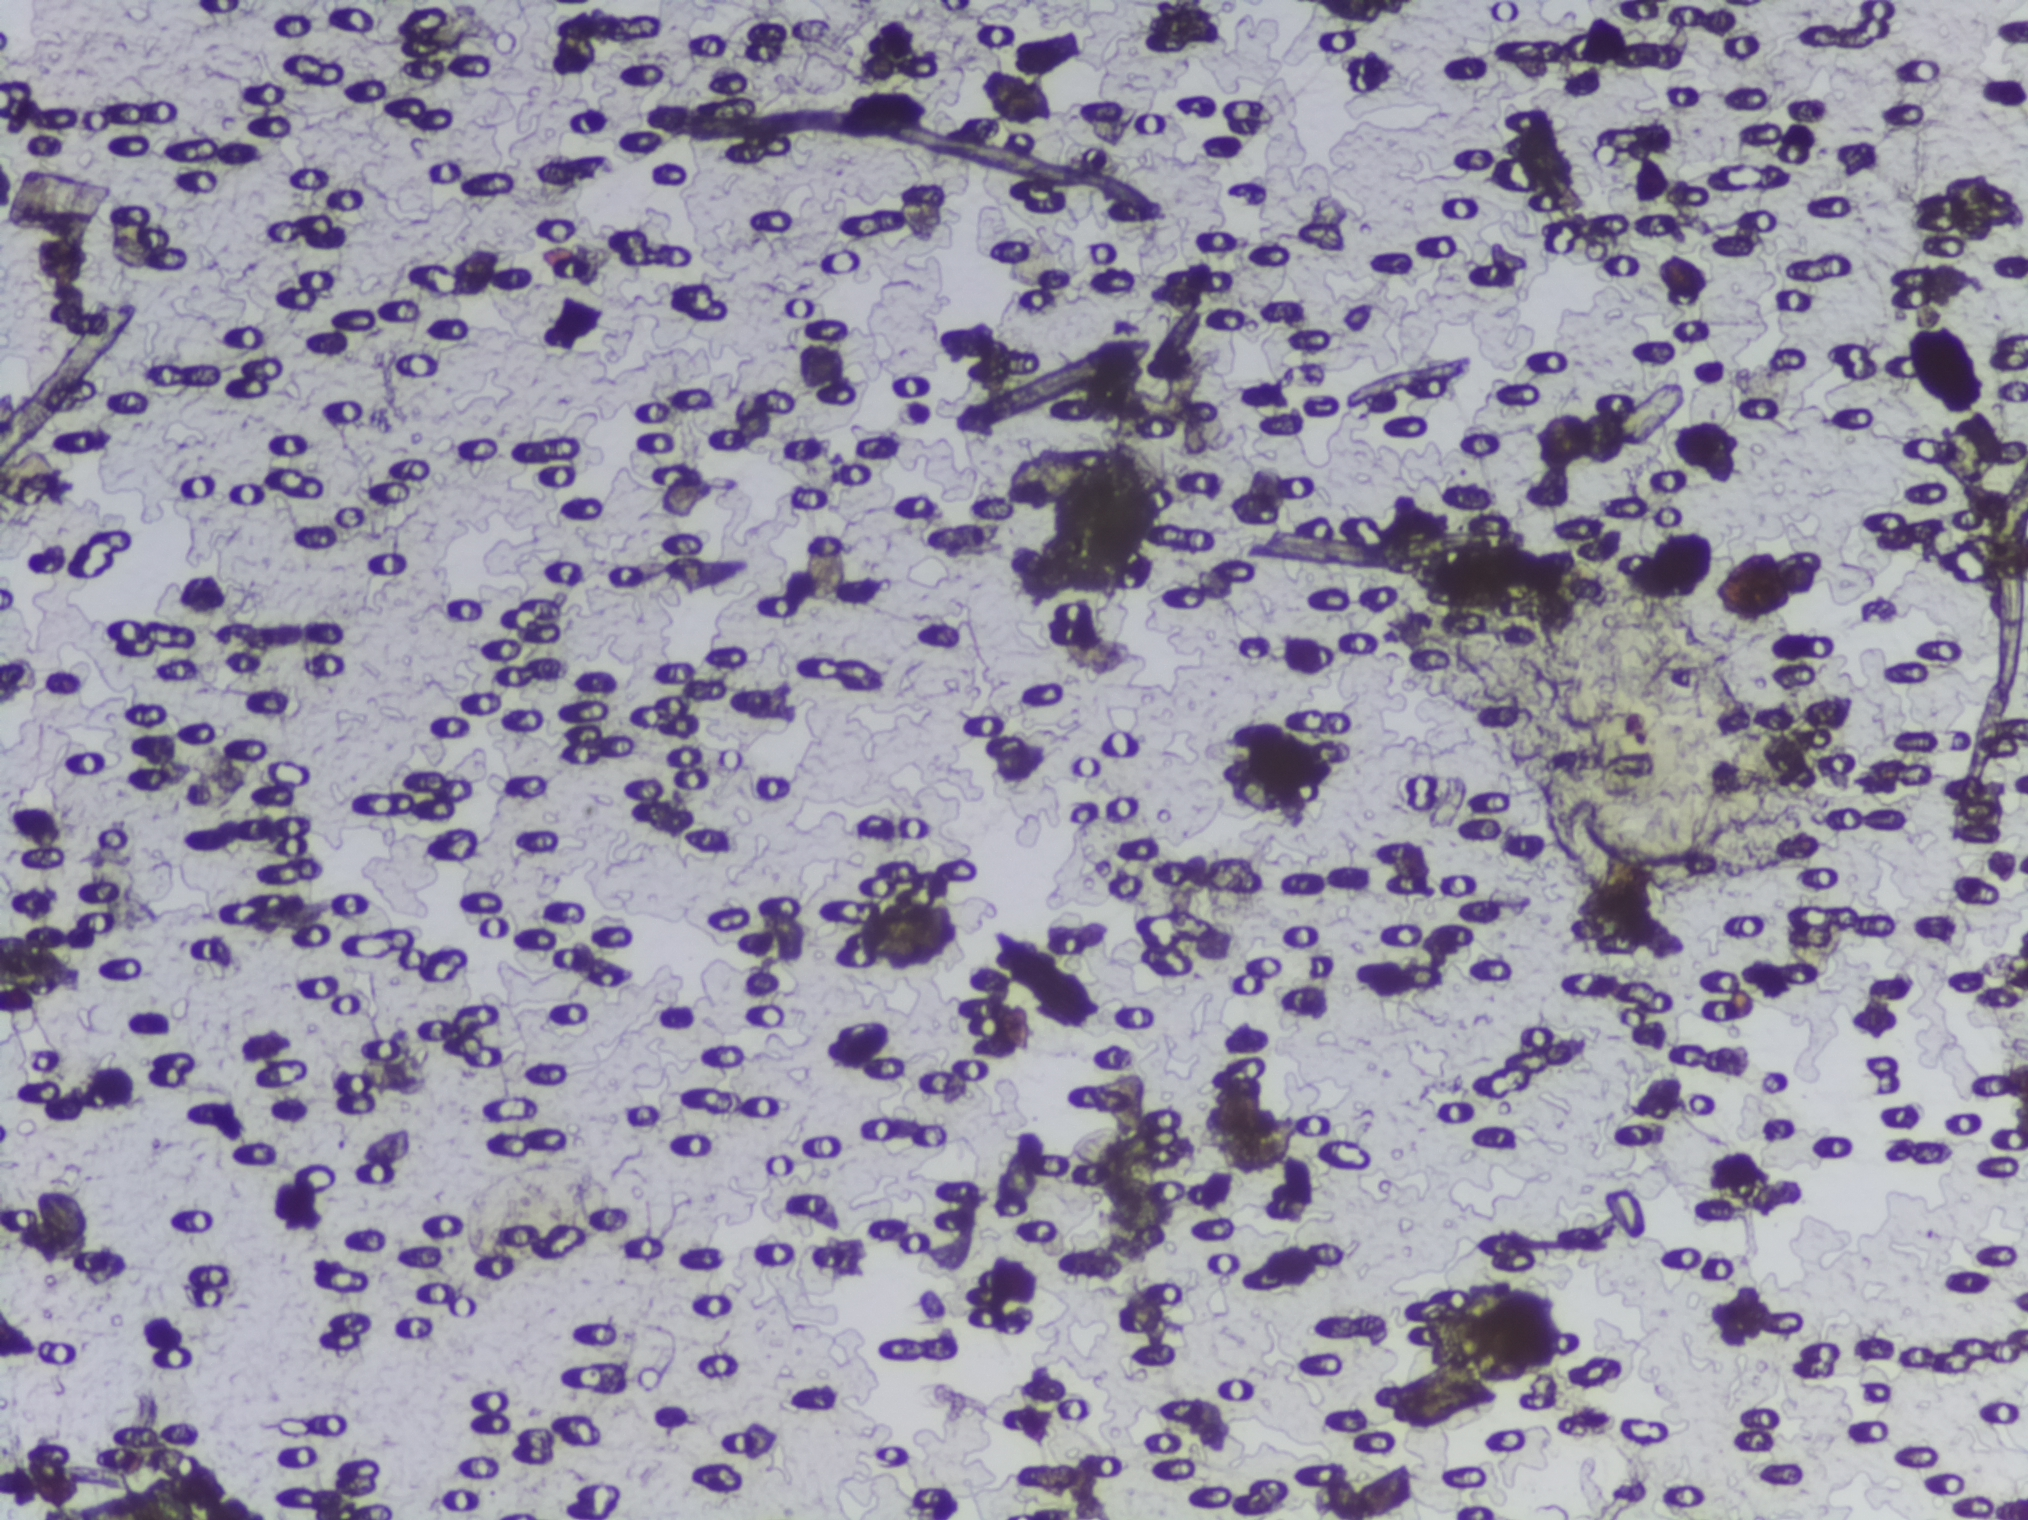
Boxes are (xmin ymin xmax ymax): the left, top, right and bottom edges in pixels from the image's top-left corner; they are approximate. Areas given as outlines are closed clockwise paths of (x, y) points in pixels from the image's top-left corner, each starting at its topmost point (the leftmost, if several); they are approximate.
Schistosoma eggs: none outlined.
One field of view of a urine filter membrane, 4× objective, 2028 × 1520 pixels.